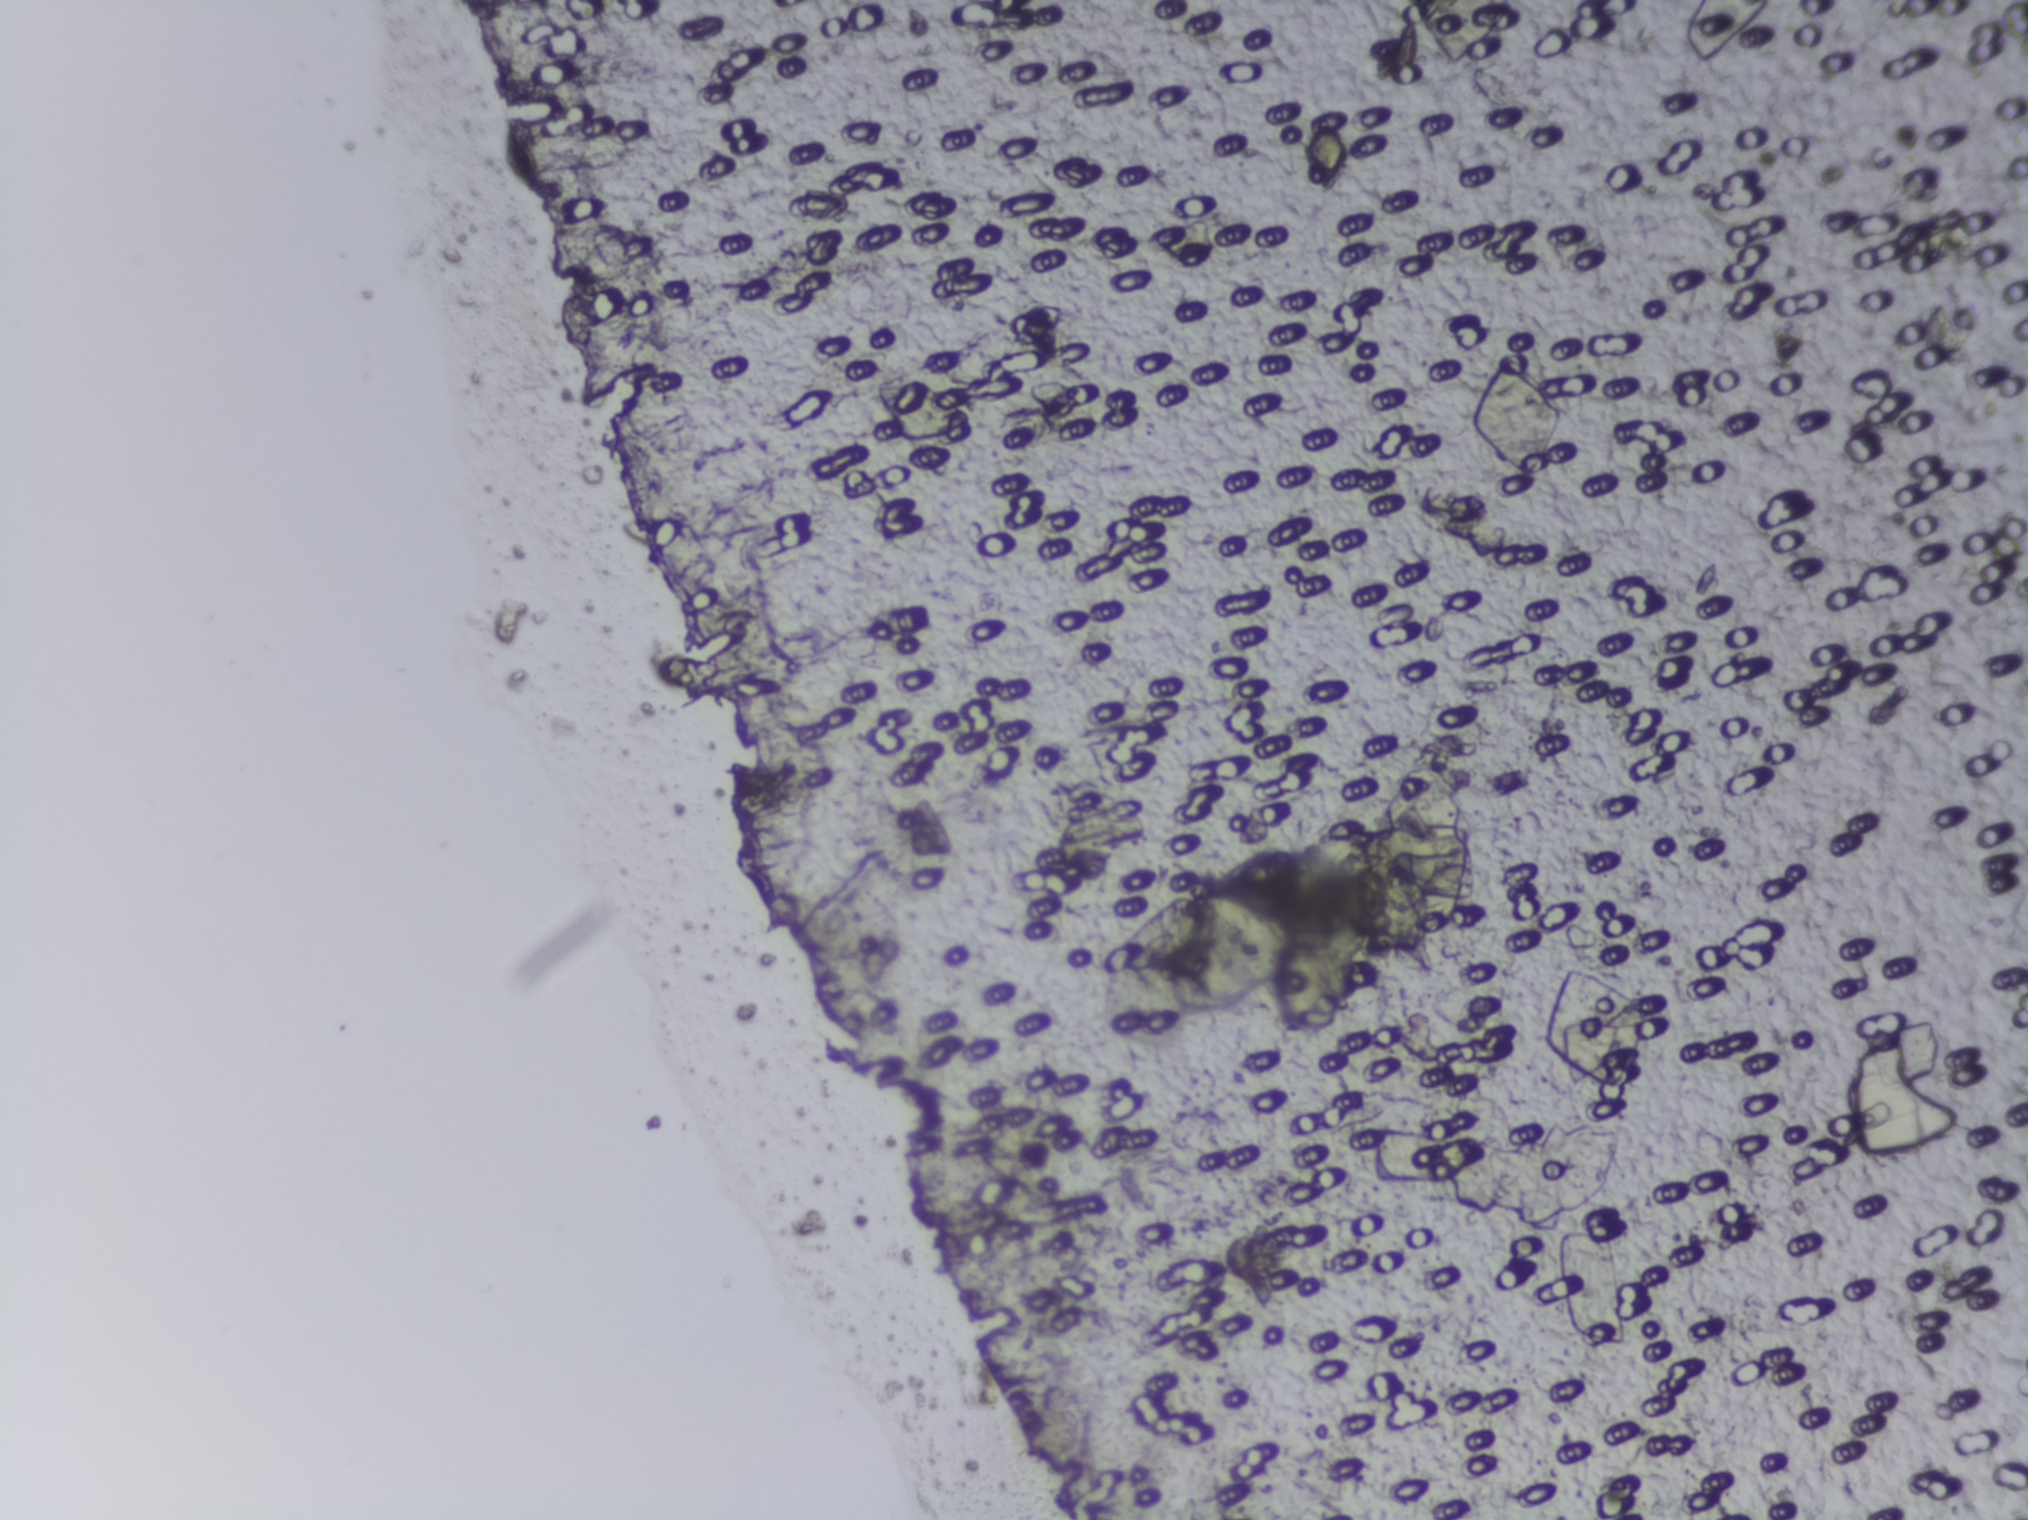
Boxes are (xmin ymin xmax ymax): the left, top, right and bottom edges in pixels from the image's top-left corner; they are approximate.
Schistosoma eggs: none outlined.
One field of view of a urine filter membrane, 4× objective, 2028 × 1520 pixels.